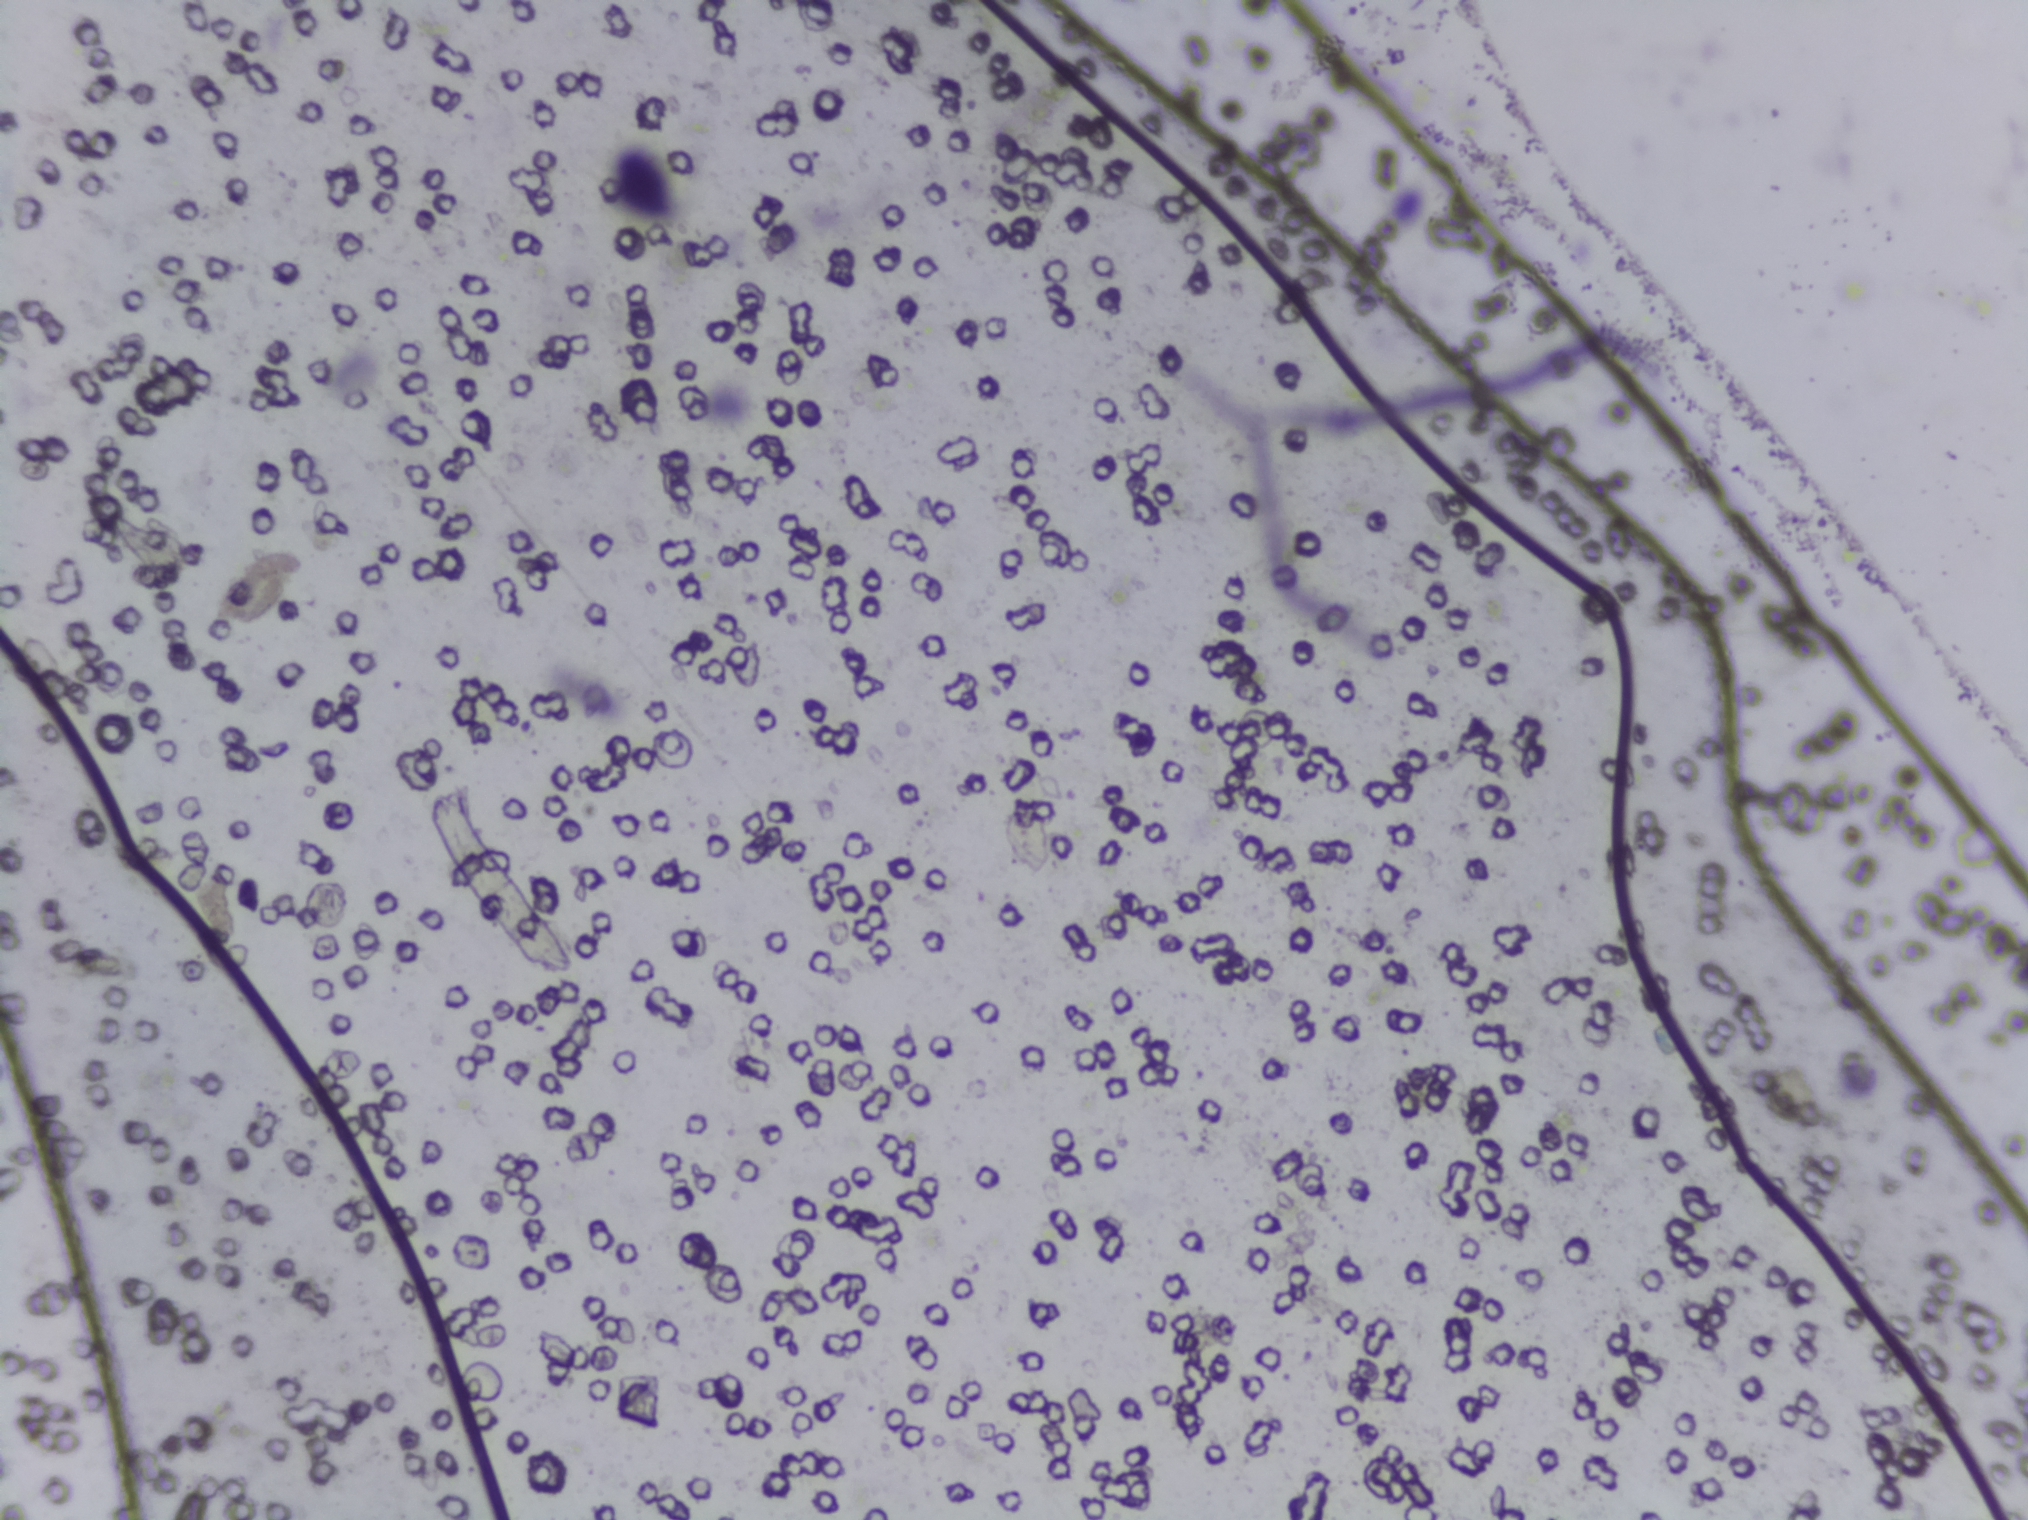
Microscope photograph (4× objective) of a membrane that a urine sample was filtered through.
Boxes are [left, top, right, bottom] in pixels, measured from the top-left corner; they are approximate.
Schistosoma eggs: none outlined.